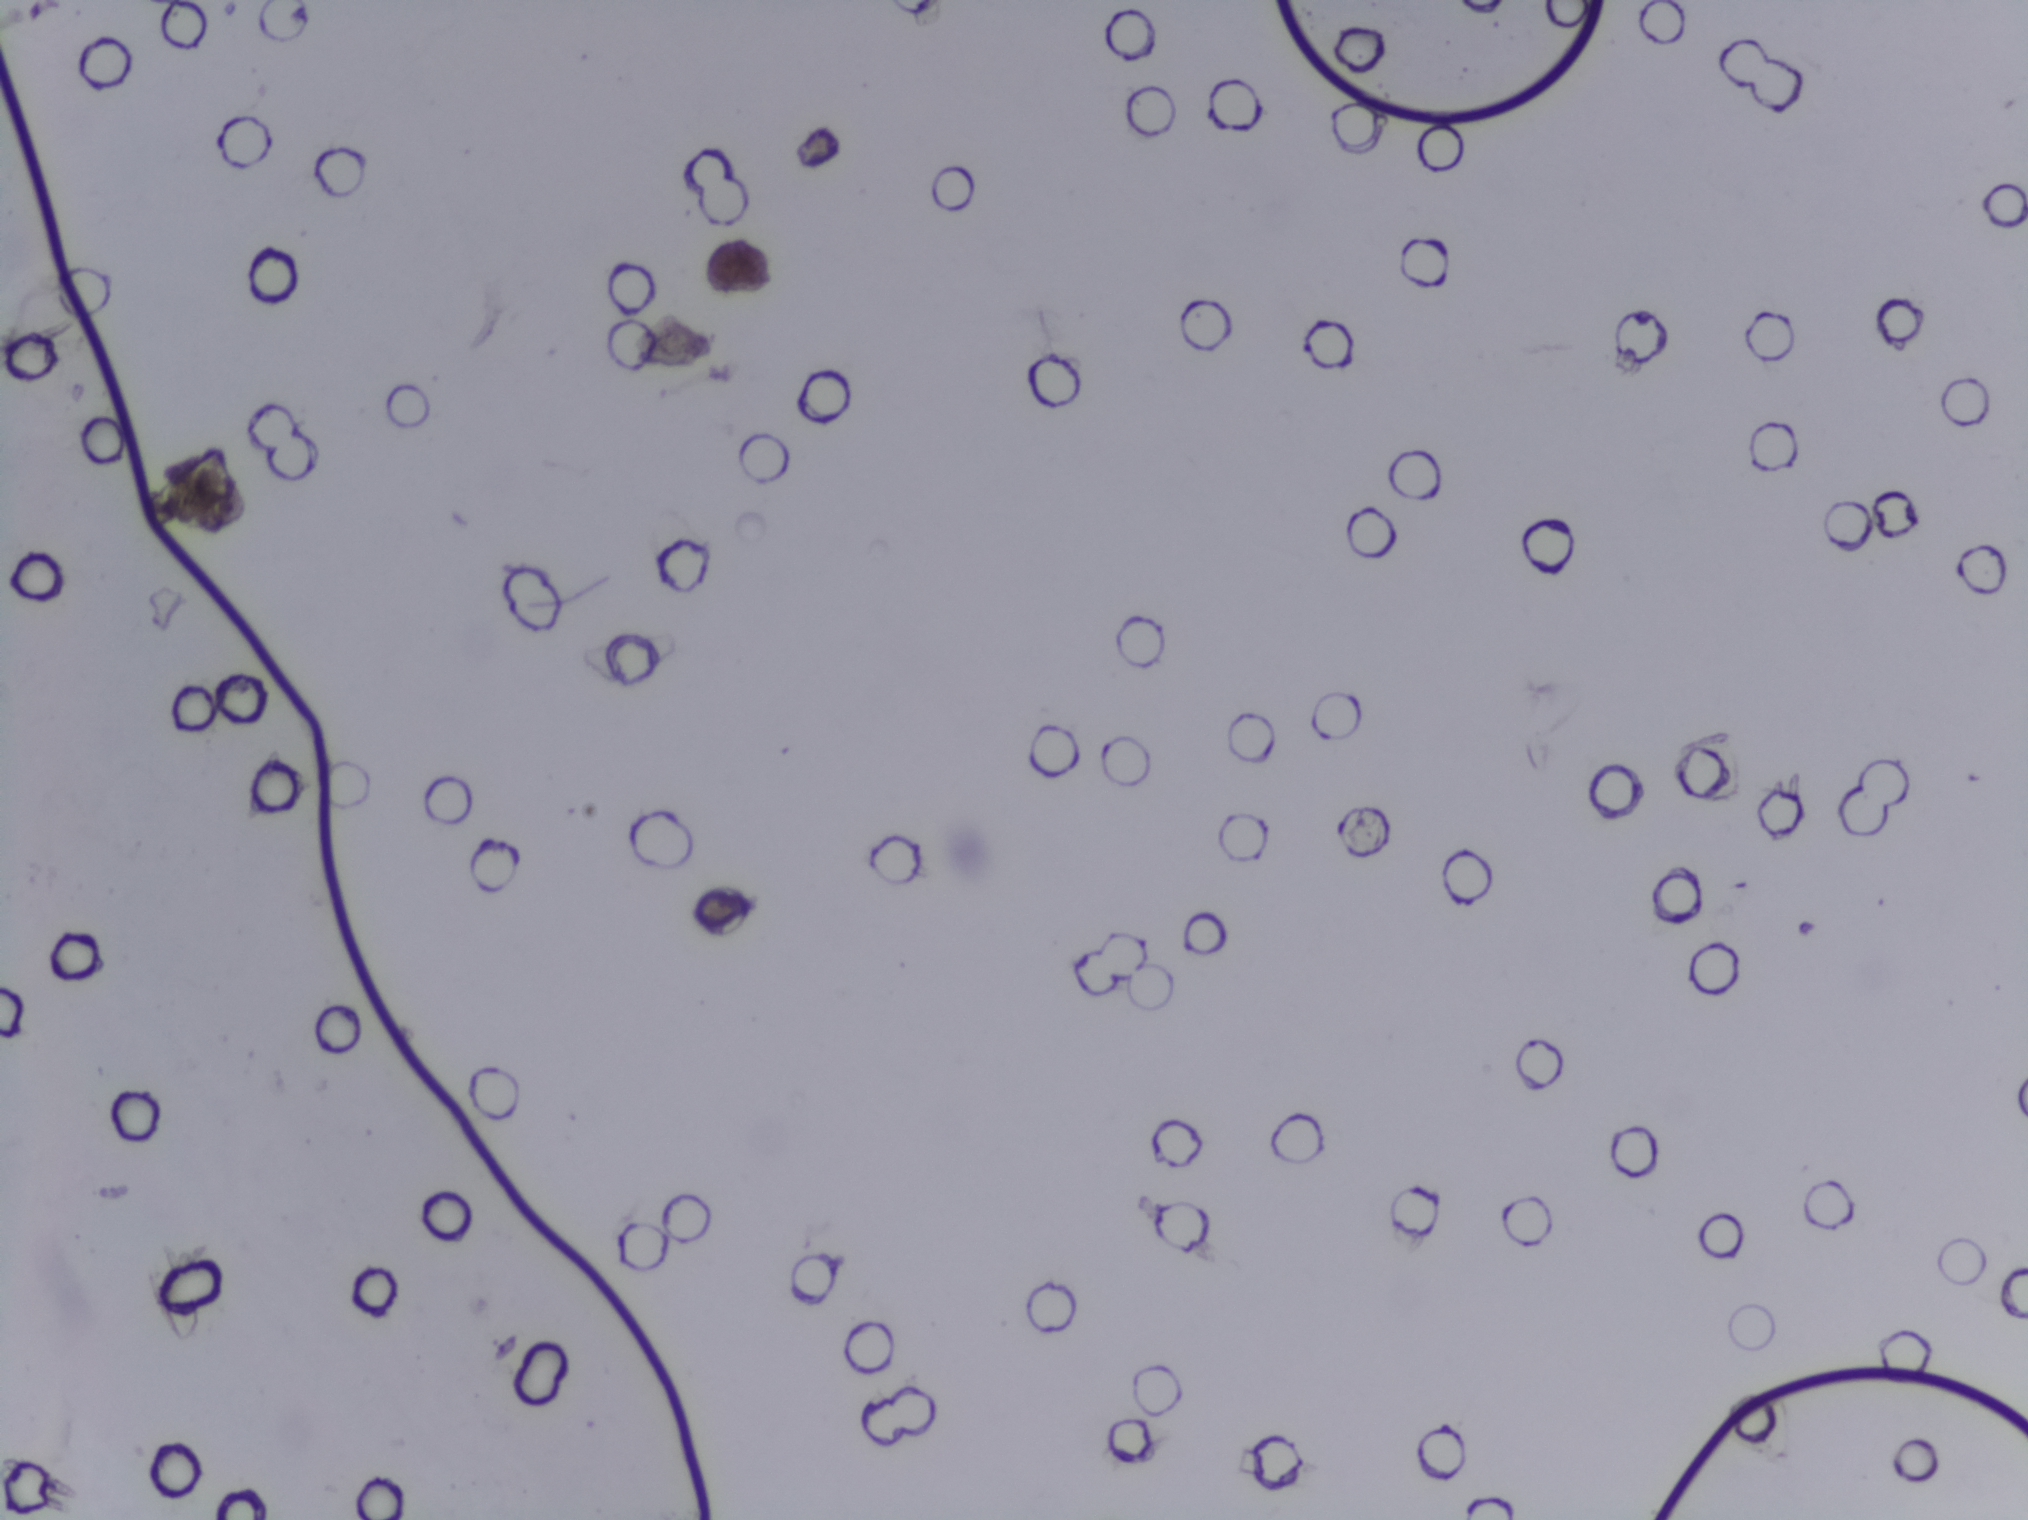
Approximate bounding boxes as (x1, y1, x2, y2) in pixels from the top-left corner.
No area of this image was outlined as a Schistosoma egg.
One field of view of a urine filter membrane, 4× objective, 2028 × 1520 pixels. Field of view: about 1.5 mm wide and 1.1 mm high.